Photograph from an automated digital microscope: urine filter membrane, 4× objective.
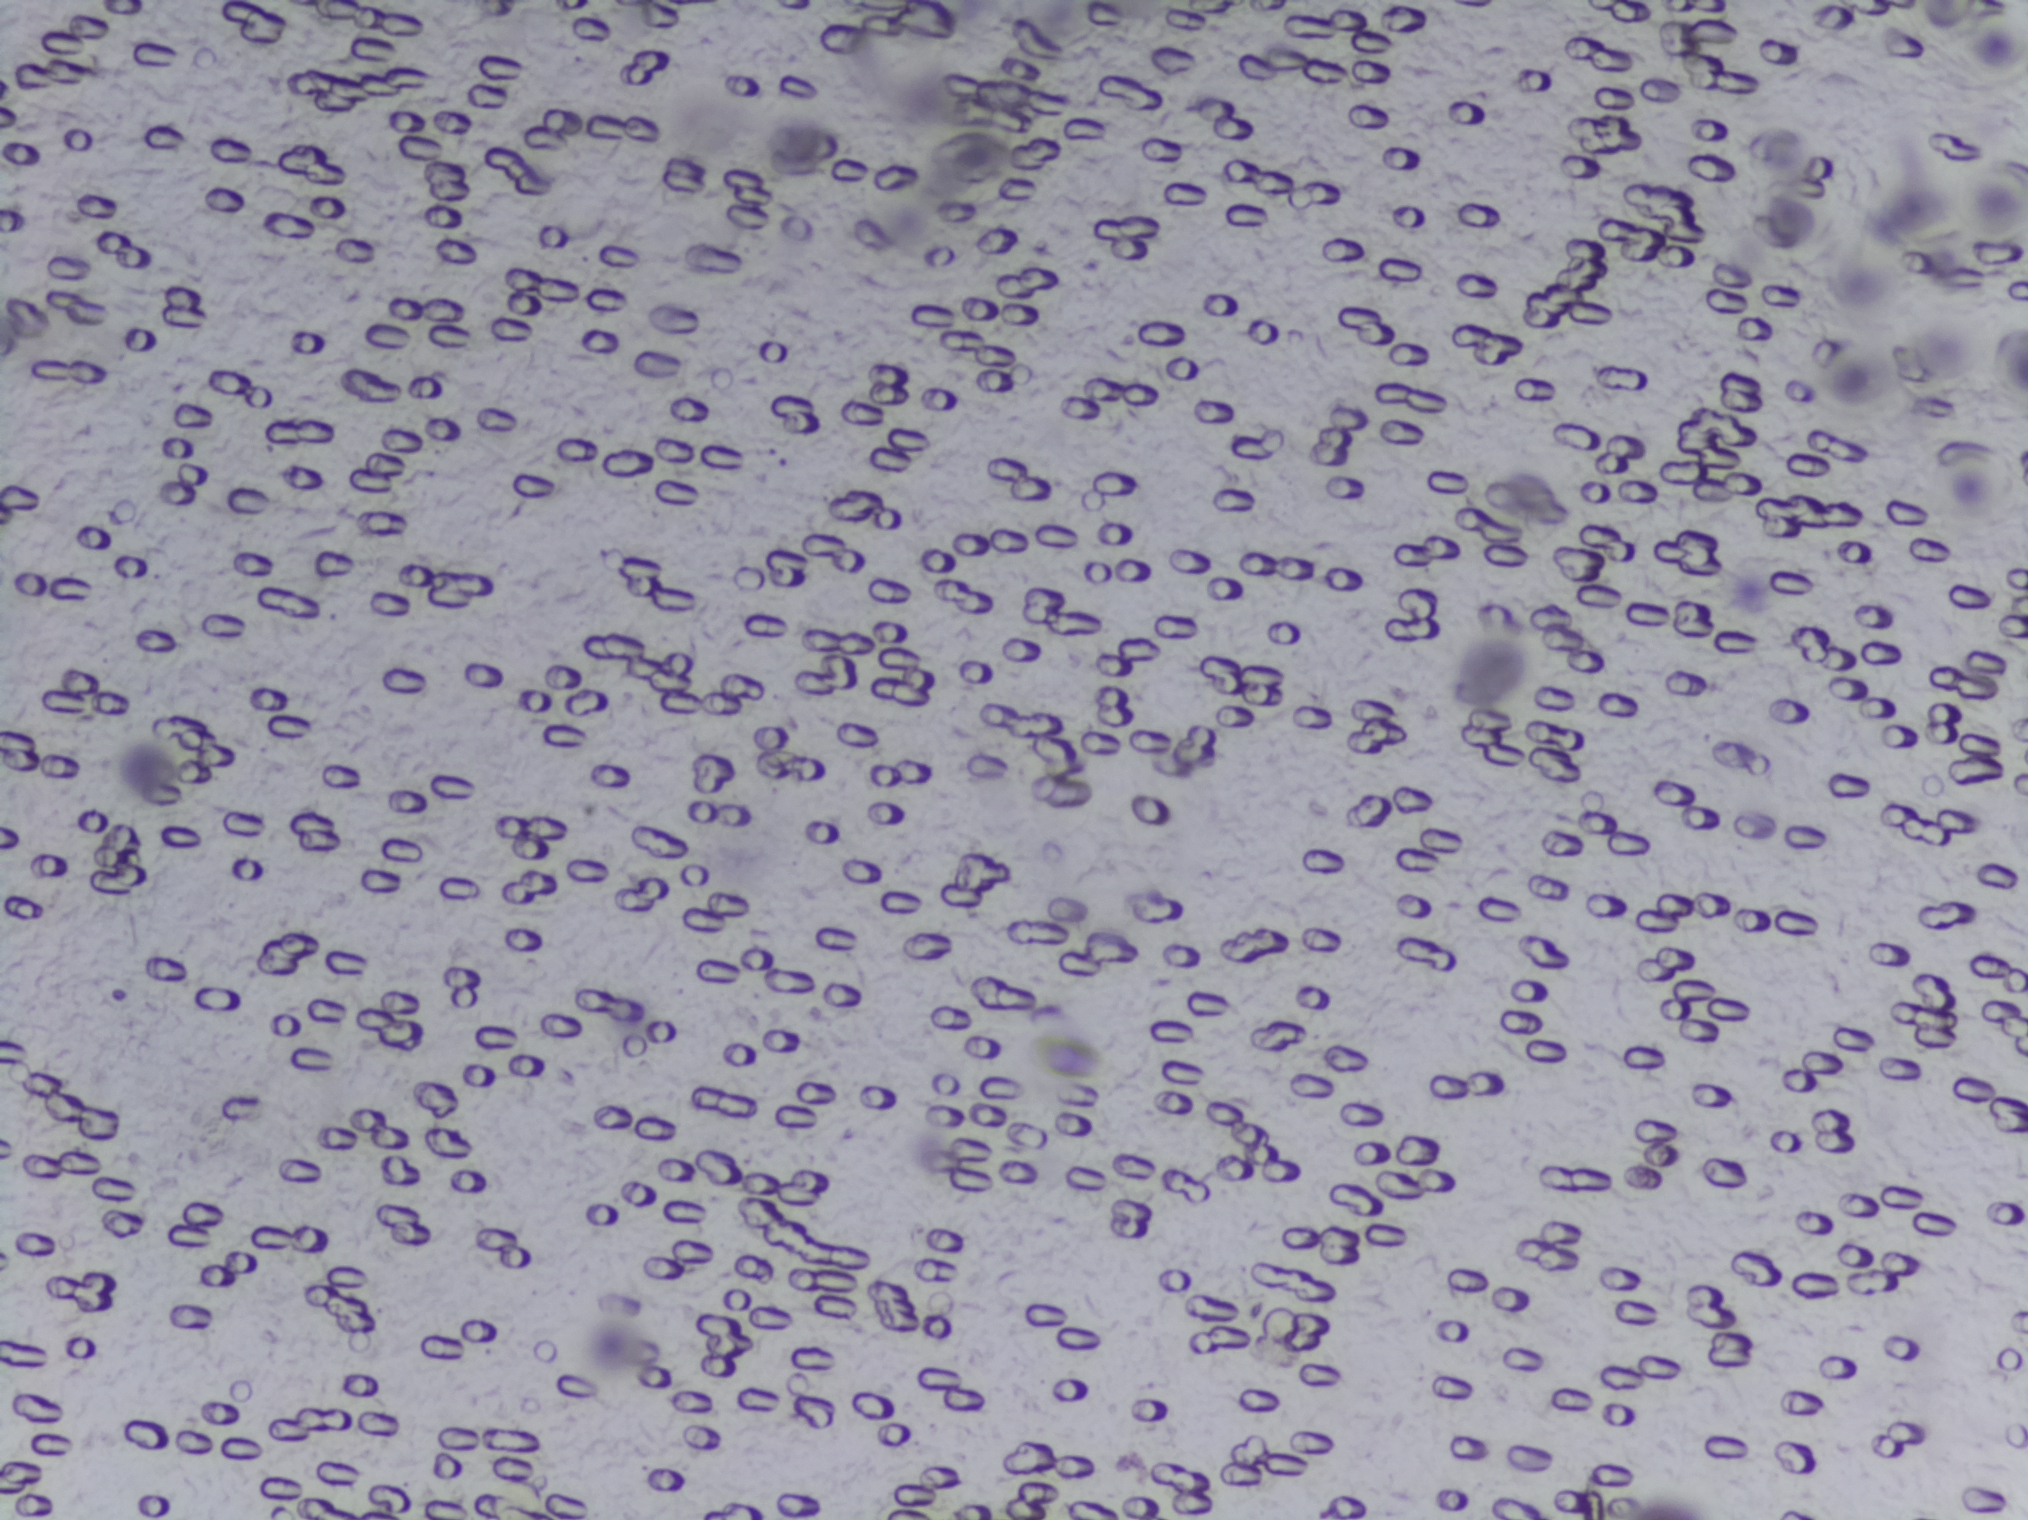
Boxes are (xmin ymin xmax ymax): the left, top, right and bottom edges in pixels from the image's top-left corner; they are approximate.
Schistosoma eggs: none outlined.